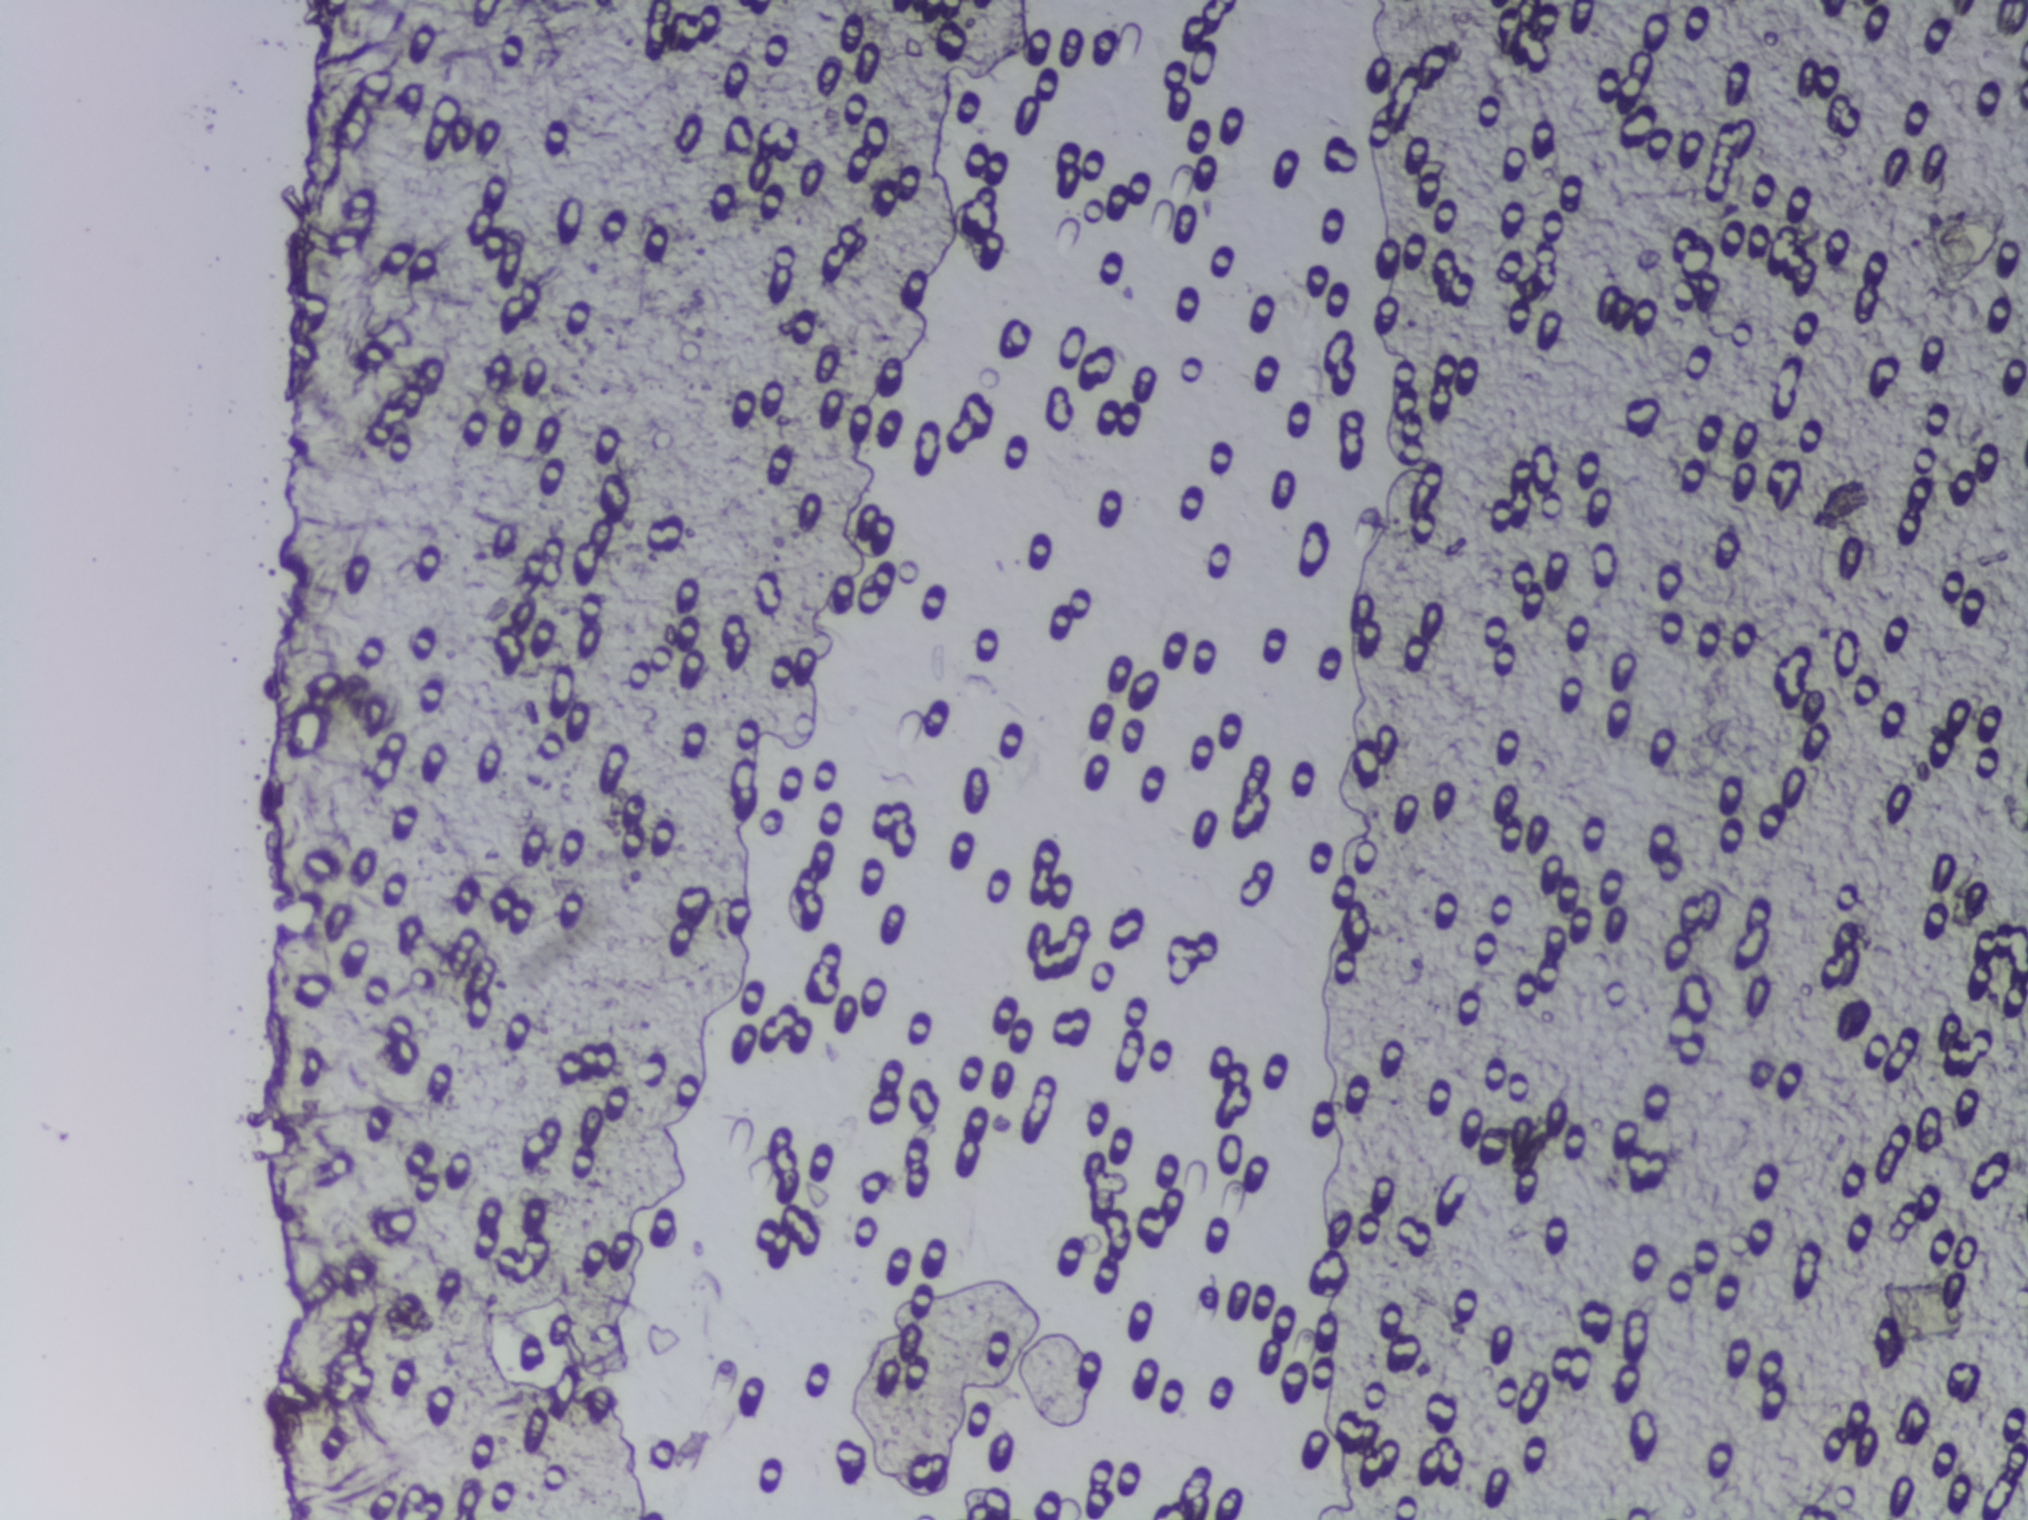
Urine filtration membrane under a 4× objective, photographed by an automated digital microscope.
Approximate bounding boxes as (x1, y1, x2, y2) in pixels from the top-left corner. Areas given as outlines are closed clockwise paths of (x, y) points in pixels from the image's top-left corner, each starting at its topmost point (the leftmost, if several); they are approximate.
The expert annotation outlines no Schistosoma egg in this image.